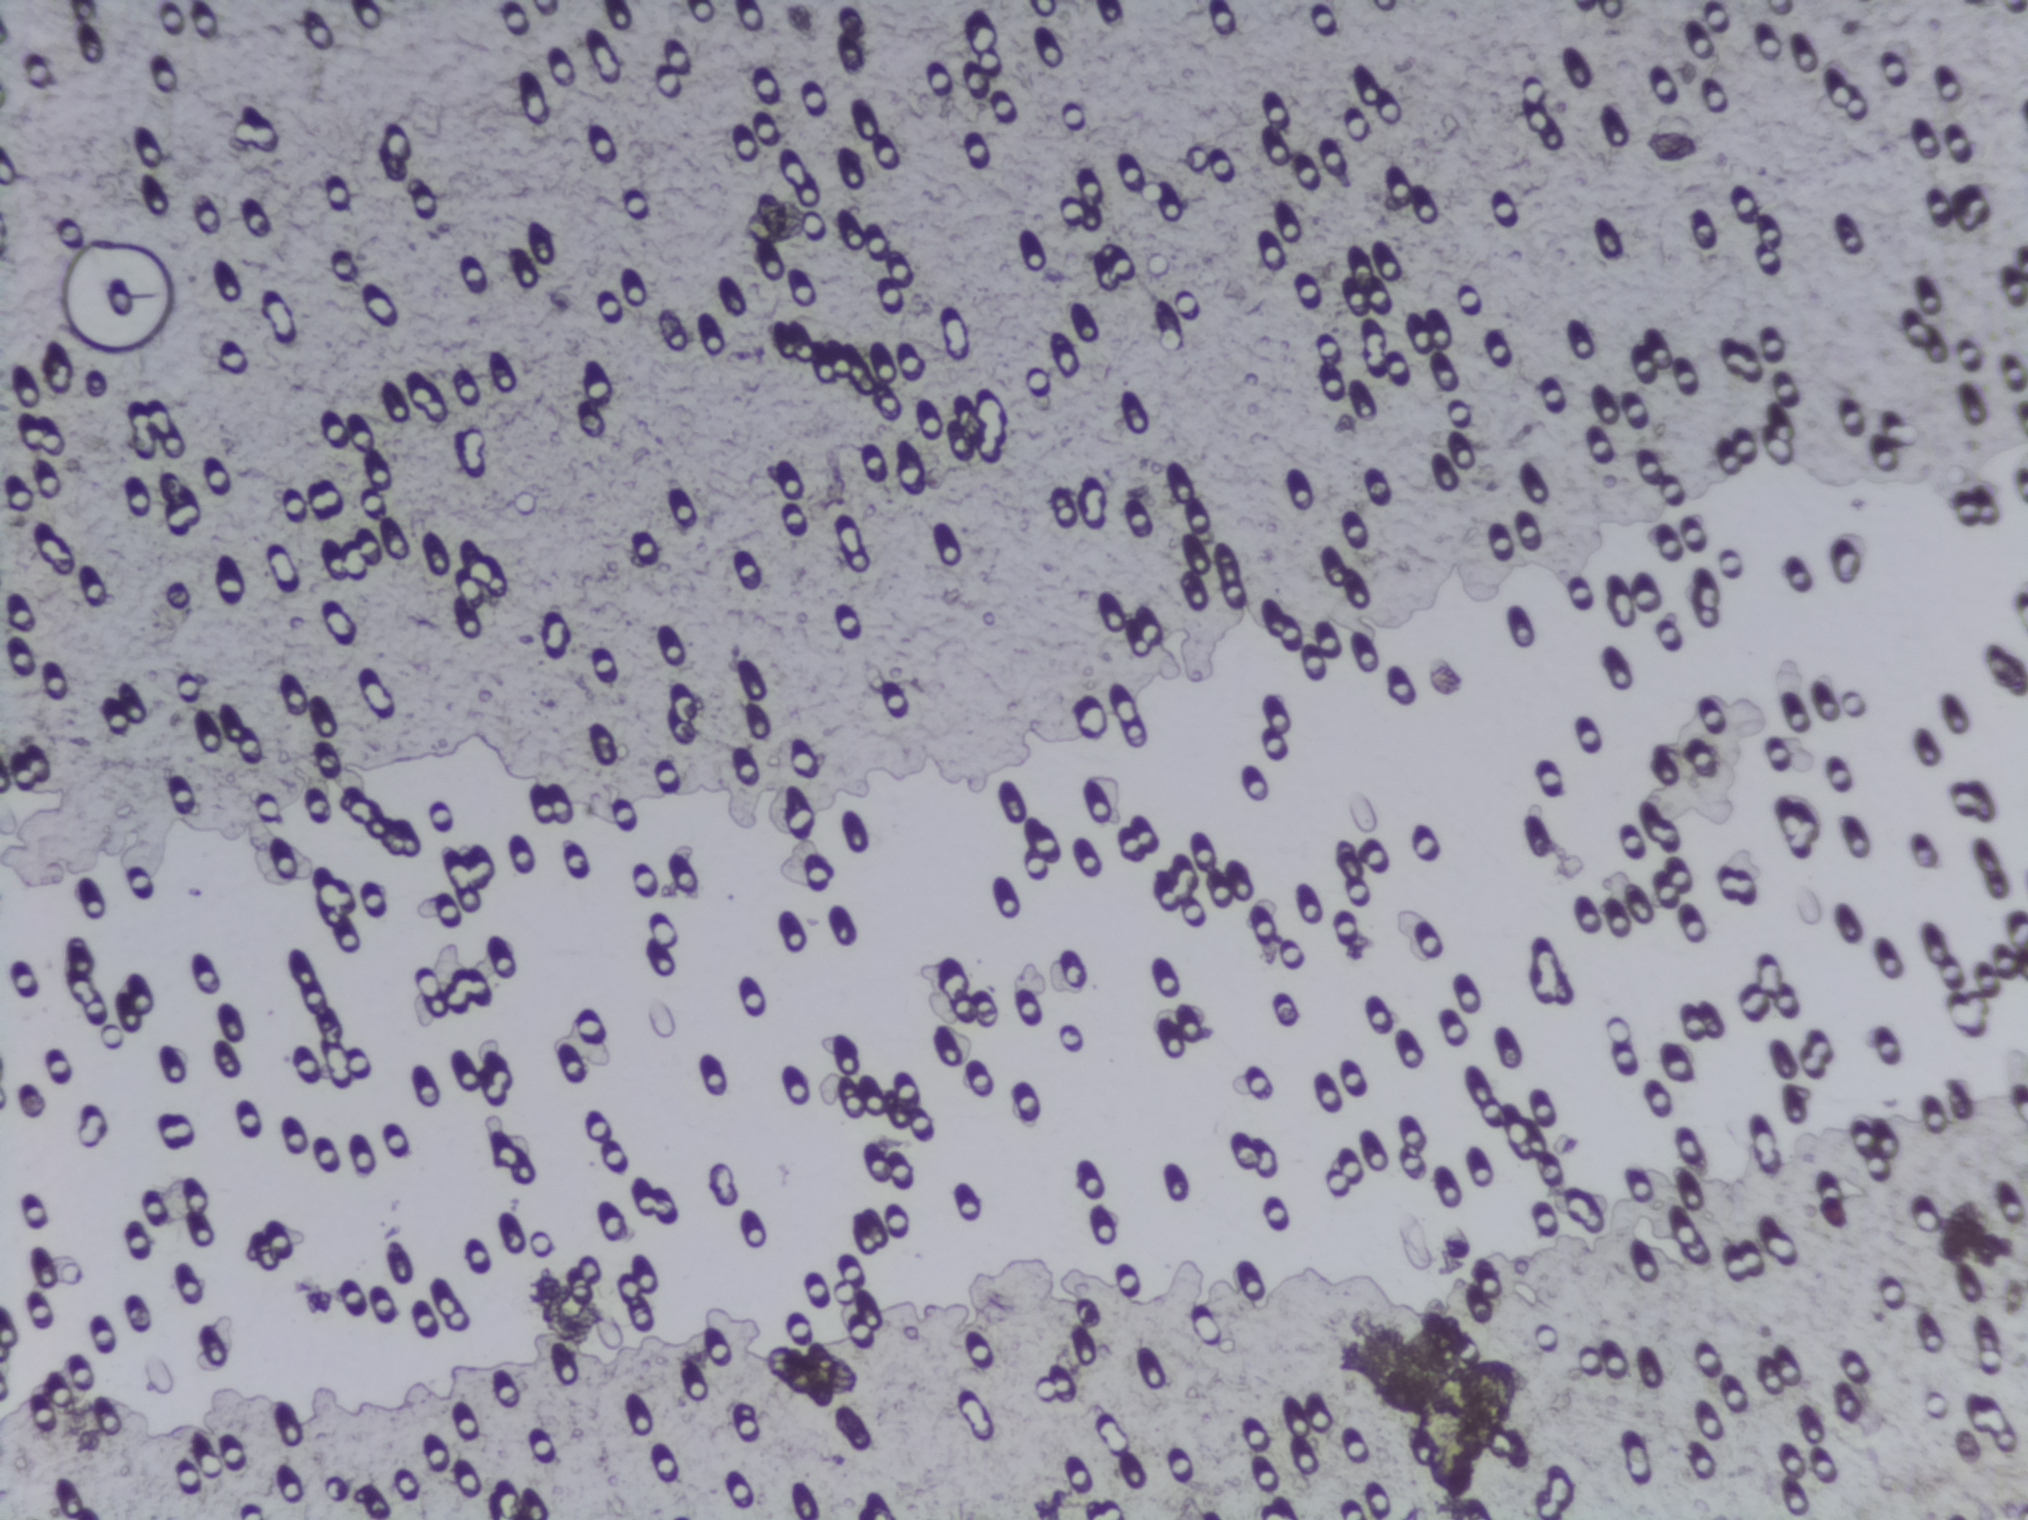
Urine filter membrane photographed through a 4× microscope objective. The image covers about 1.5 × 1.1 mm of the membrane.
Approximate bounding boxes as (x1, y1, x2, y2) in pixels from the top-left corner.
Findings: one area outlined as Schistosoma eggs. Location: (1409, 1356, 1521, 1470). About 0.3% of the image's pixels are marked (the marked pixels themselves, not the box around them). Eggs that touch can end up inside the same outlined area. Any one outlined egg may, rarely, be S. mansoni rather than S. haematobium.